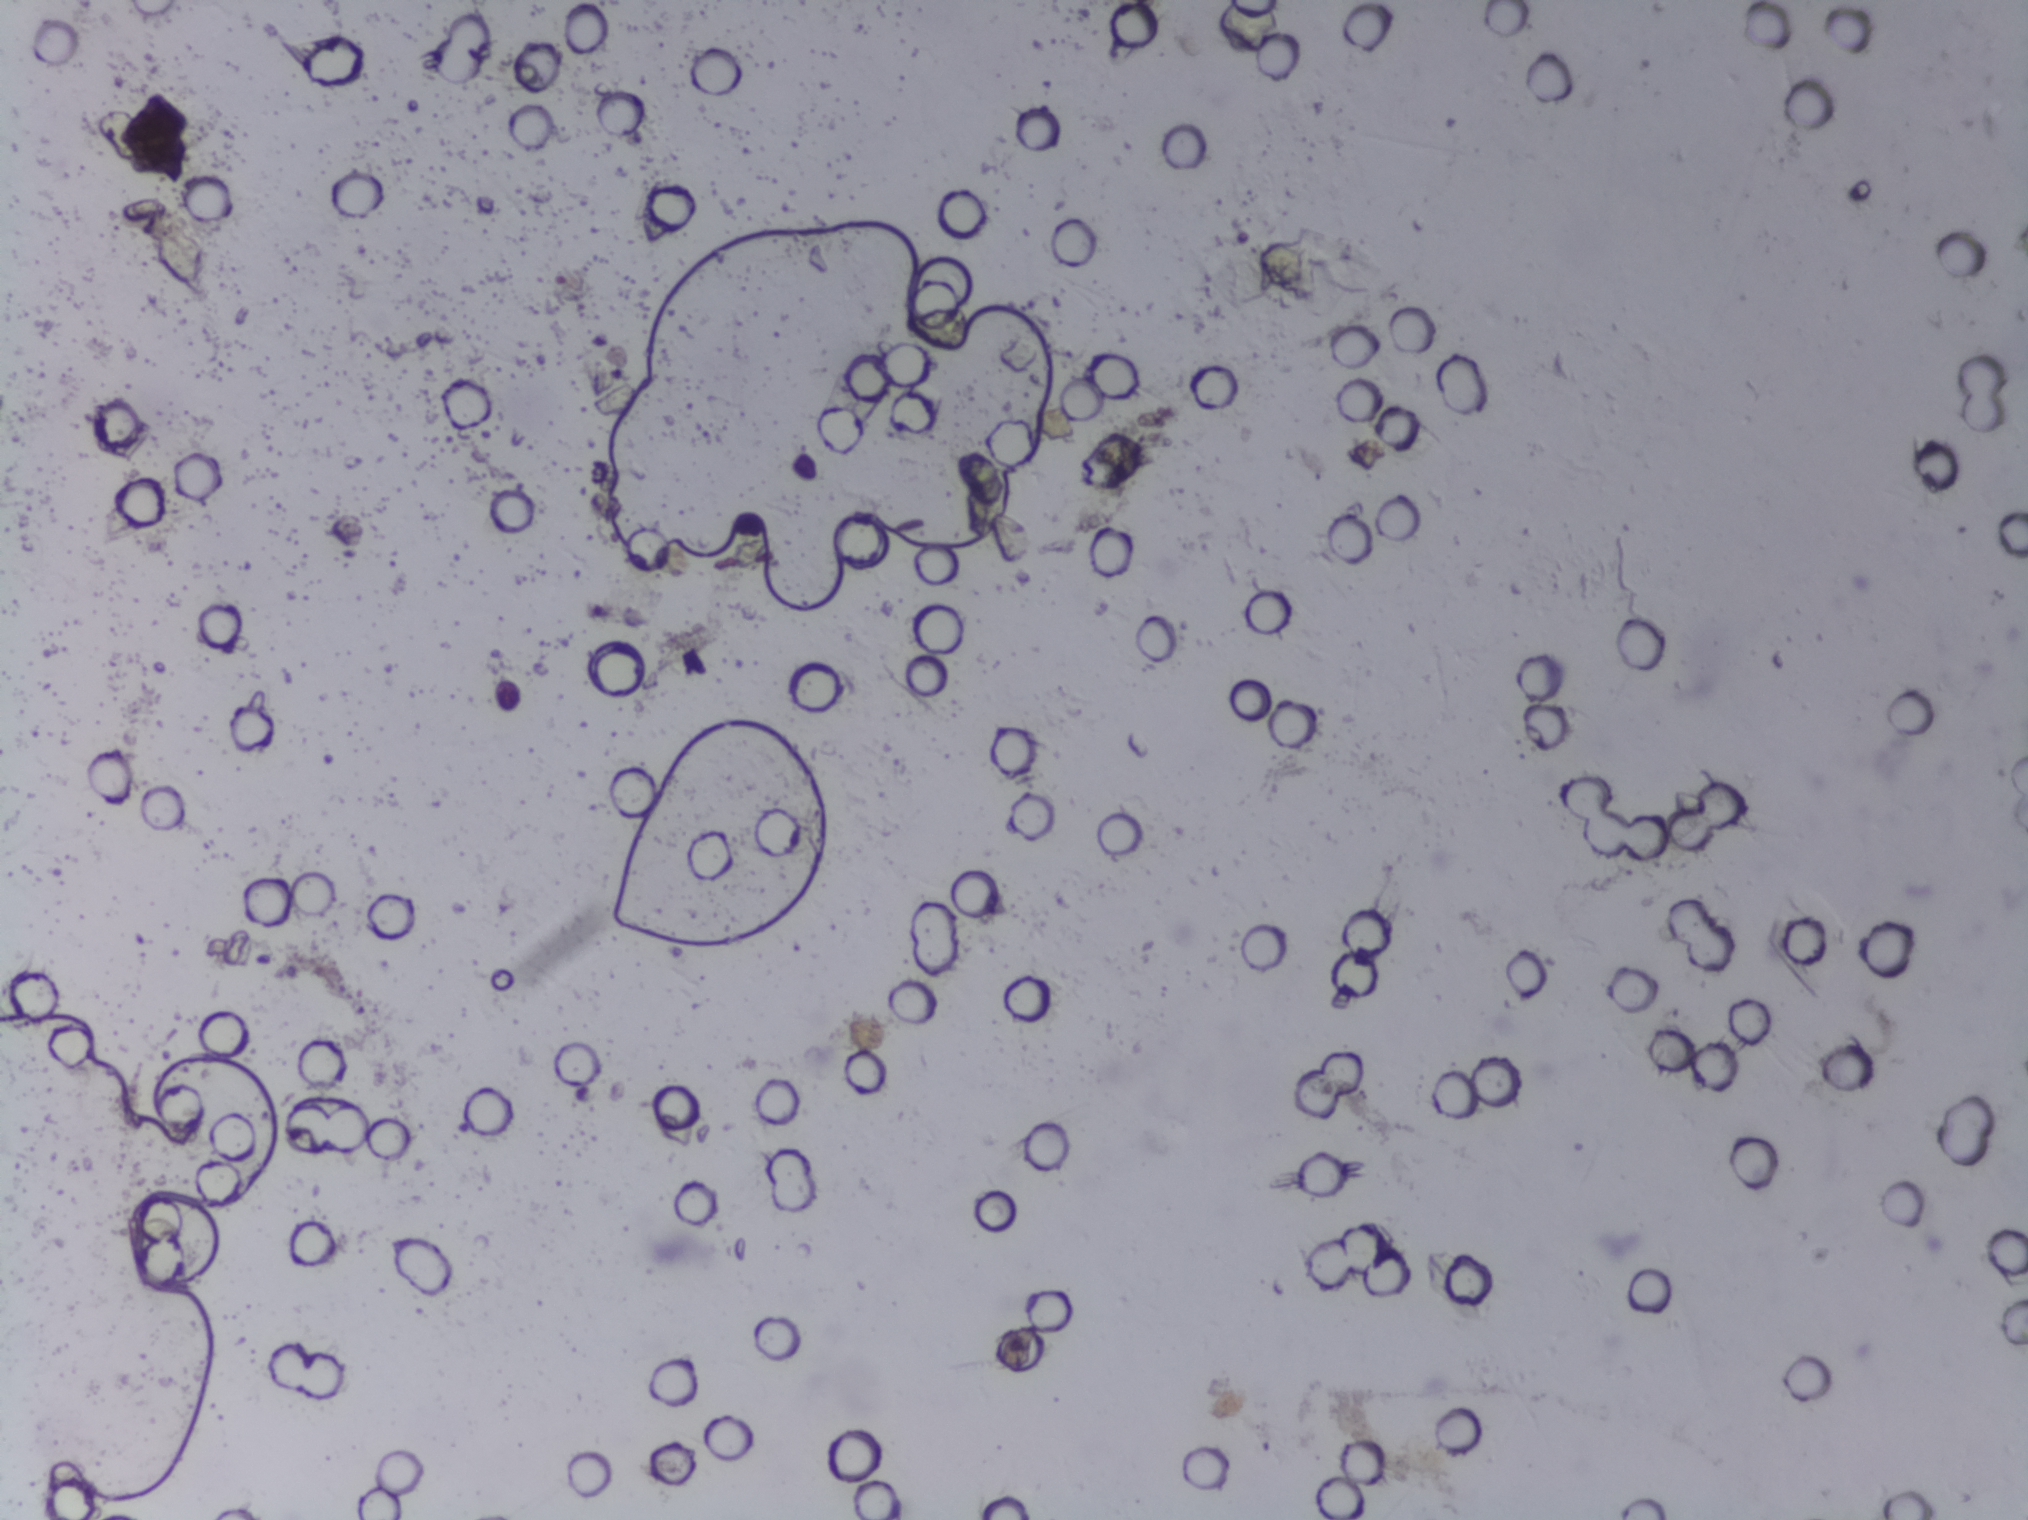
Photomicrograph of a urine filtration membrane, 4× objective. Field of view: about 1.5 mm wide and 1.1 mm high.
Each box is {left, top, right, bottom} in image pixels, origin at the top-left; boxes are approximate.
No area of this image was outlined as a Schistosoma egg.